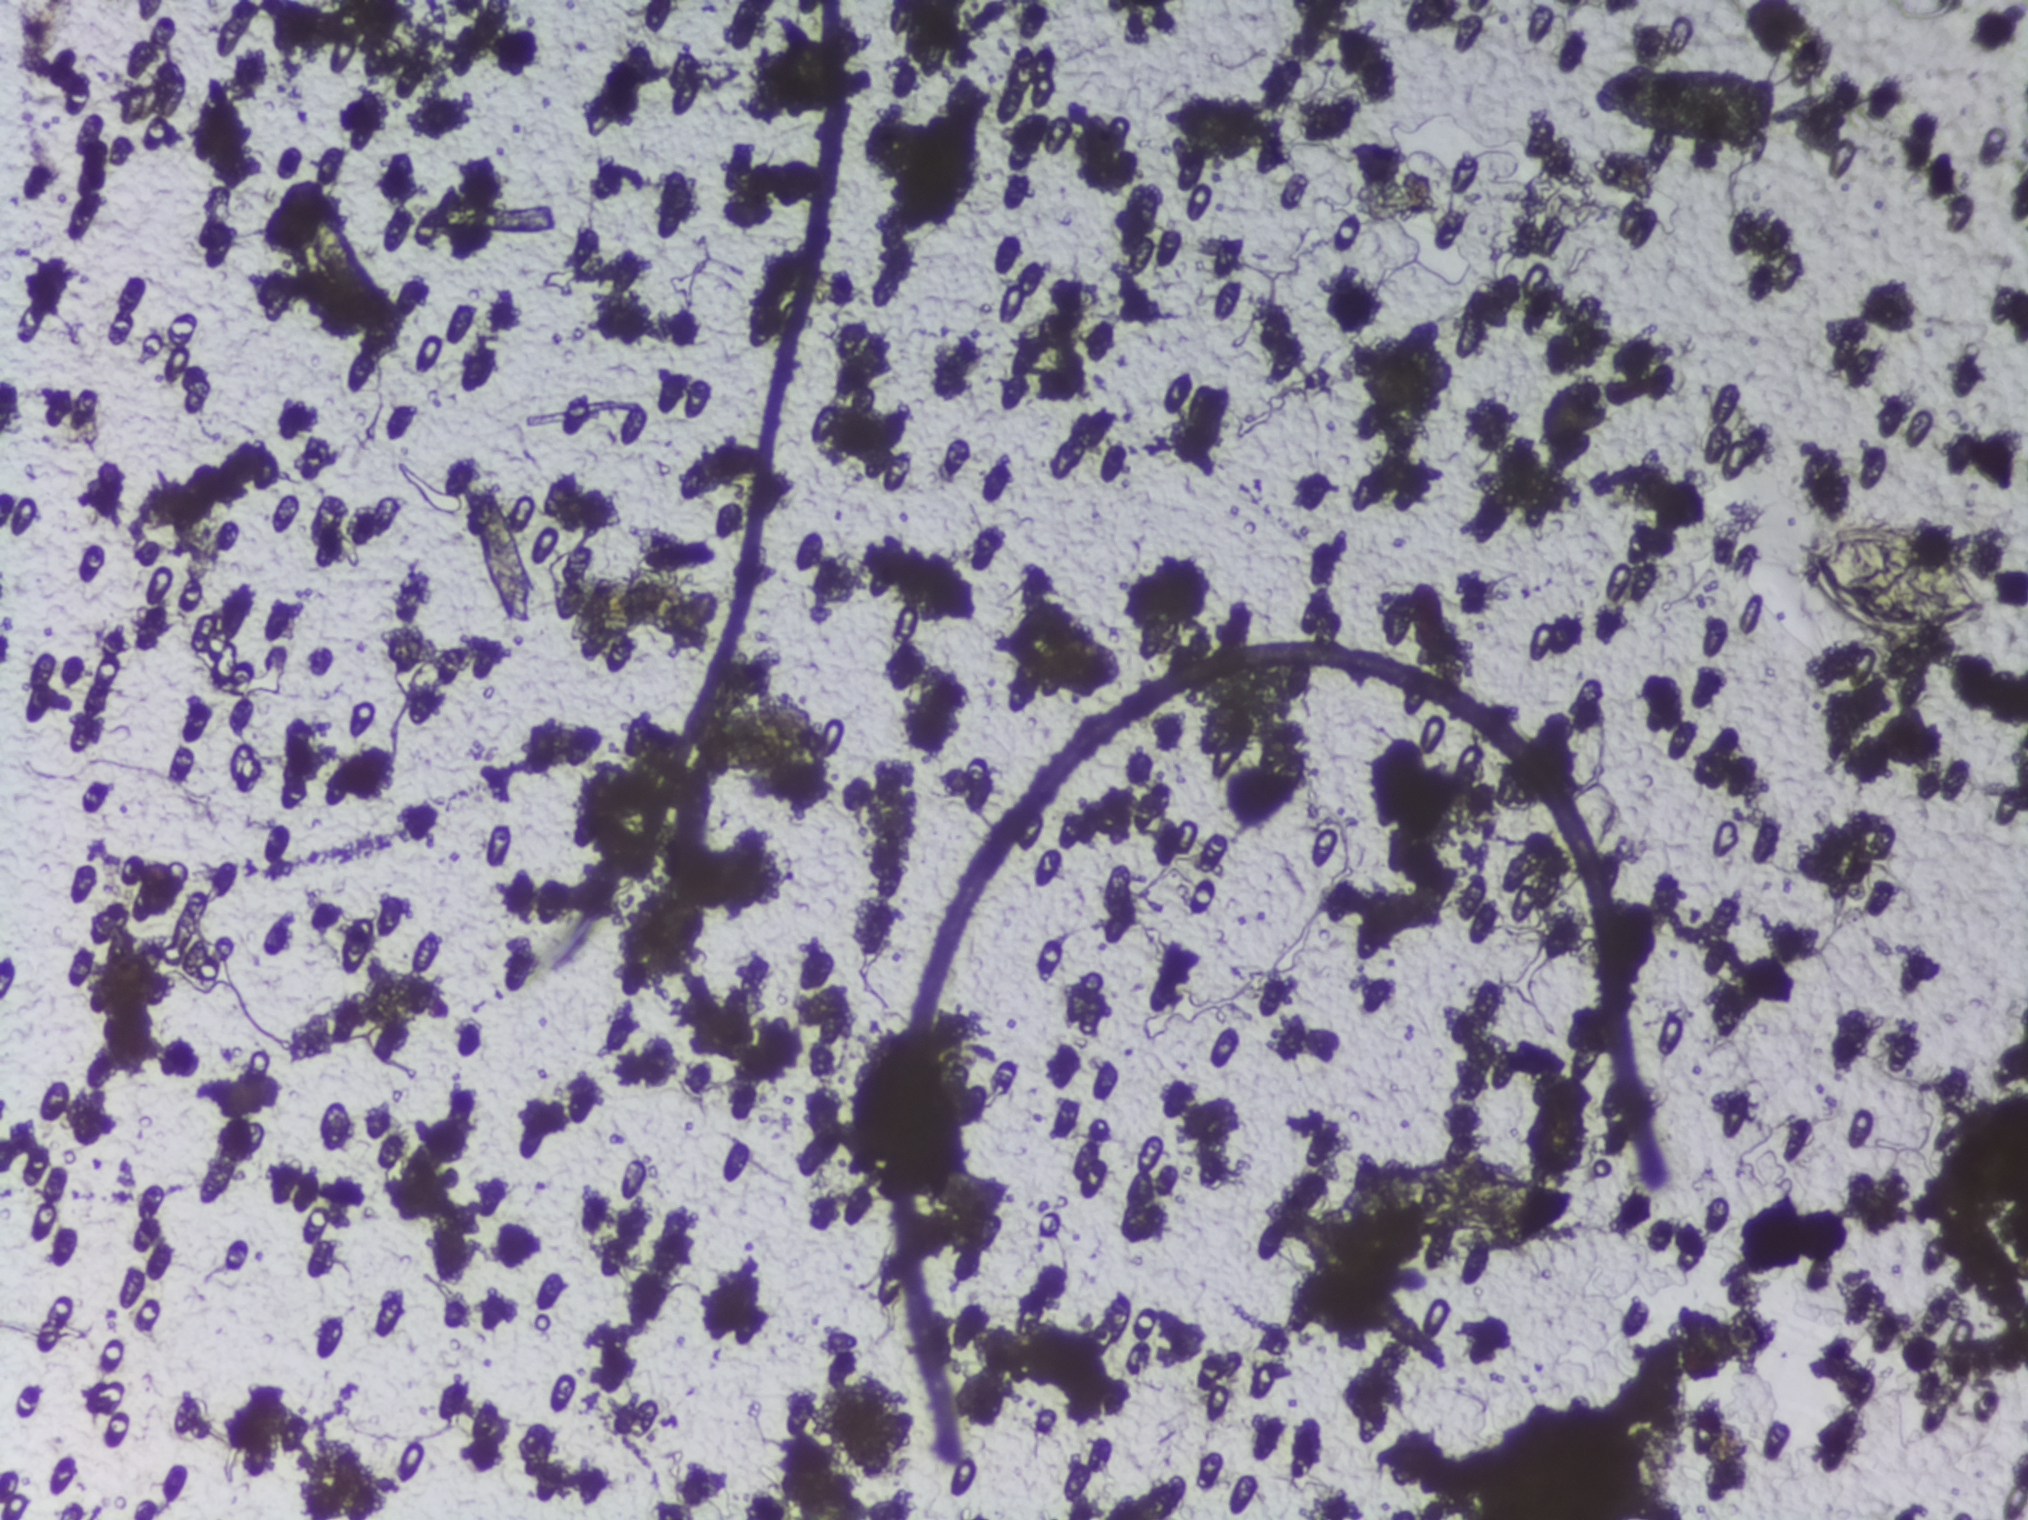
Photomicrograph of a urine filtration membrane, 4× objective.
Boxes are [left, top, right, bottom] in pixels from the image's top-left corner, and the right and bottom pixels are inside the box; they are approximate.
{"schistosoma_egg_areas_xyxy_px": [[994, 626, 1123, 690], [1339, 1156, 1574, 1235], [1793, 516, 1992, 637]]}
An outlined area can hold more than one egg.